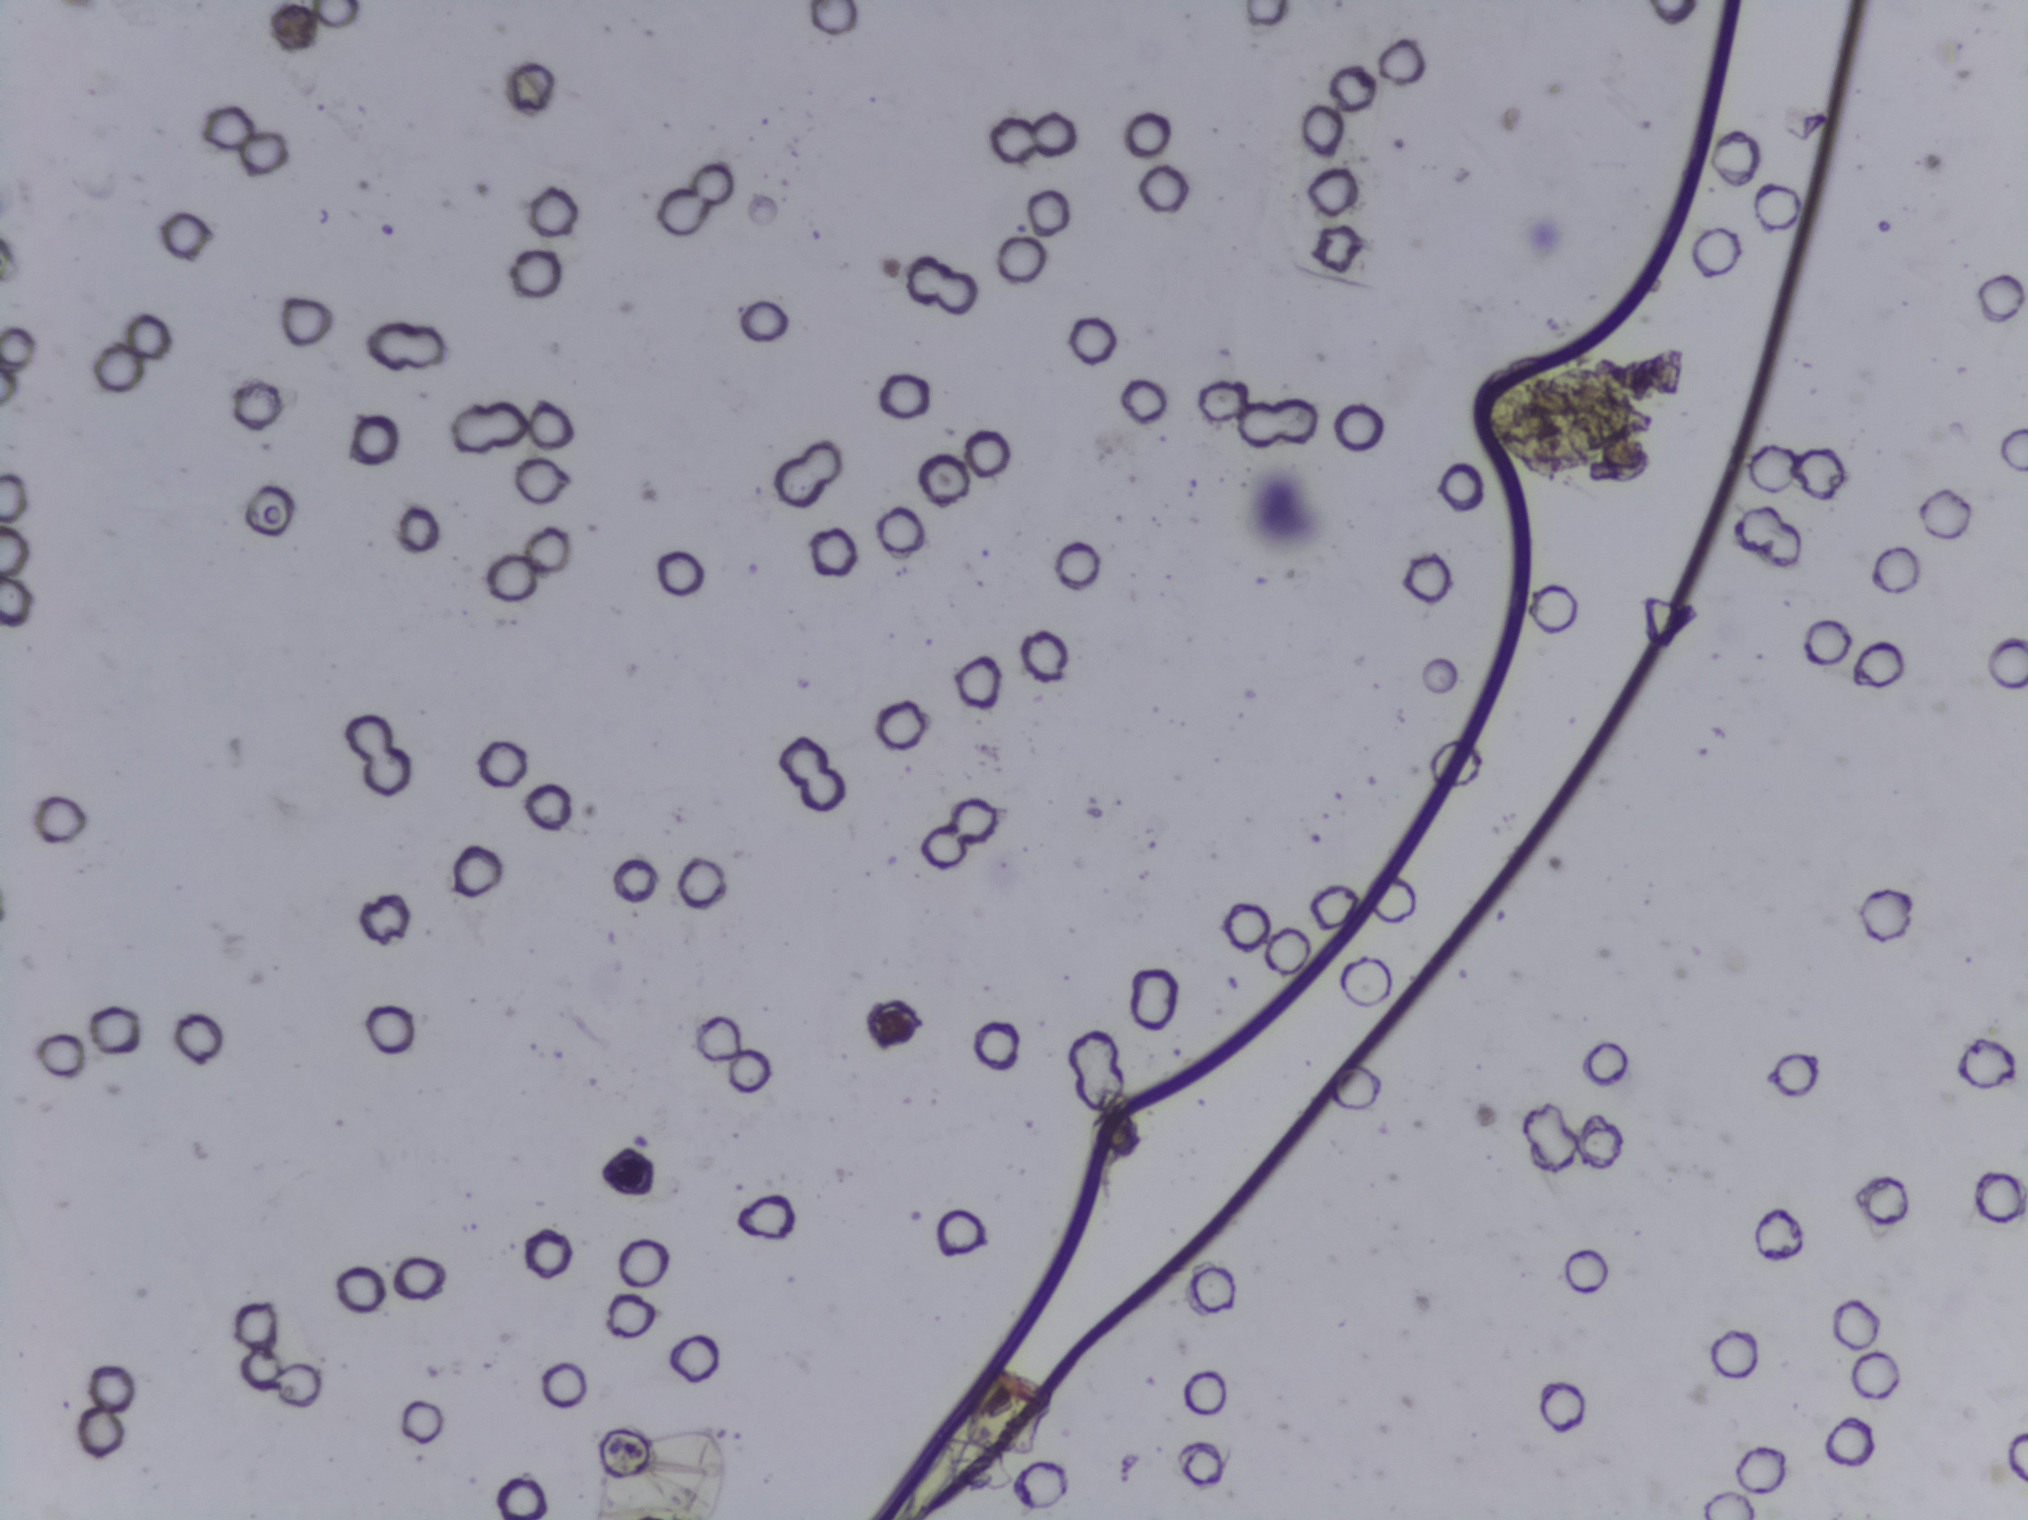
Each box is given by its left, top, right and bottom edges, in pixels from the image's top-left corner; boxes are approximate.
Schistosoma egg areas, outlined: (left=592, top=1425, right=729, bottom=1519) (reaching the bottom edge of the frame); (left=1475, top=354, right=1660, bottom=480). An outlined area can hold more than one egg. A marked egg may occasionally be S. mansoni rather than S. haematobium.
Urine filter membrane photographed through a 4× microscope objective. Field of view: about 1.5 mm wide and 1.1 mm high.